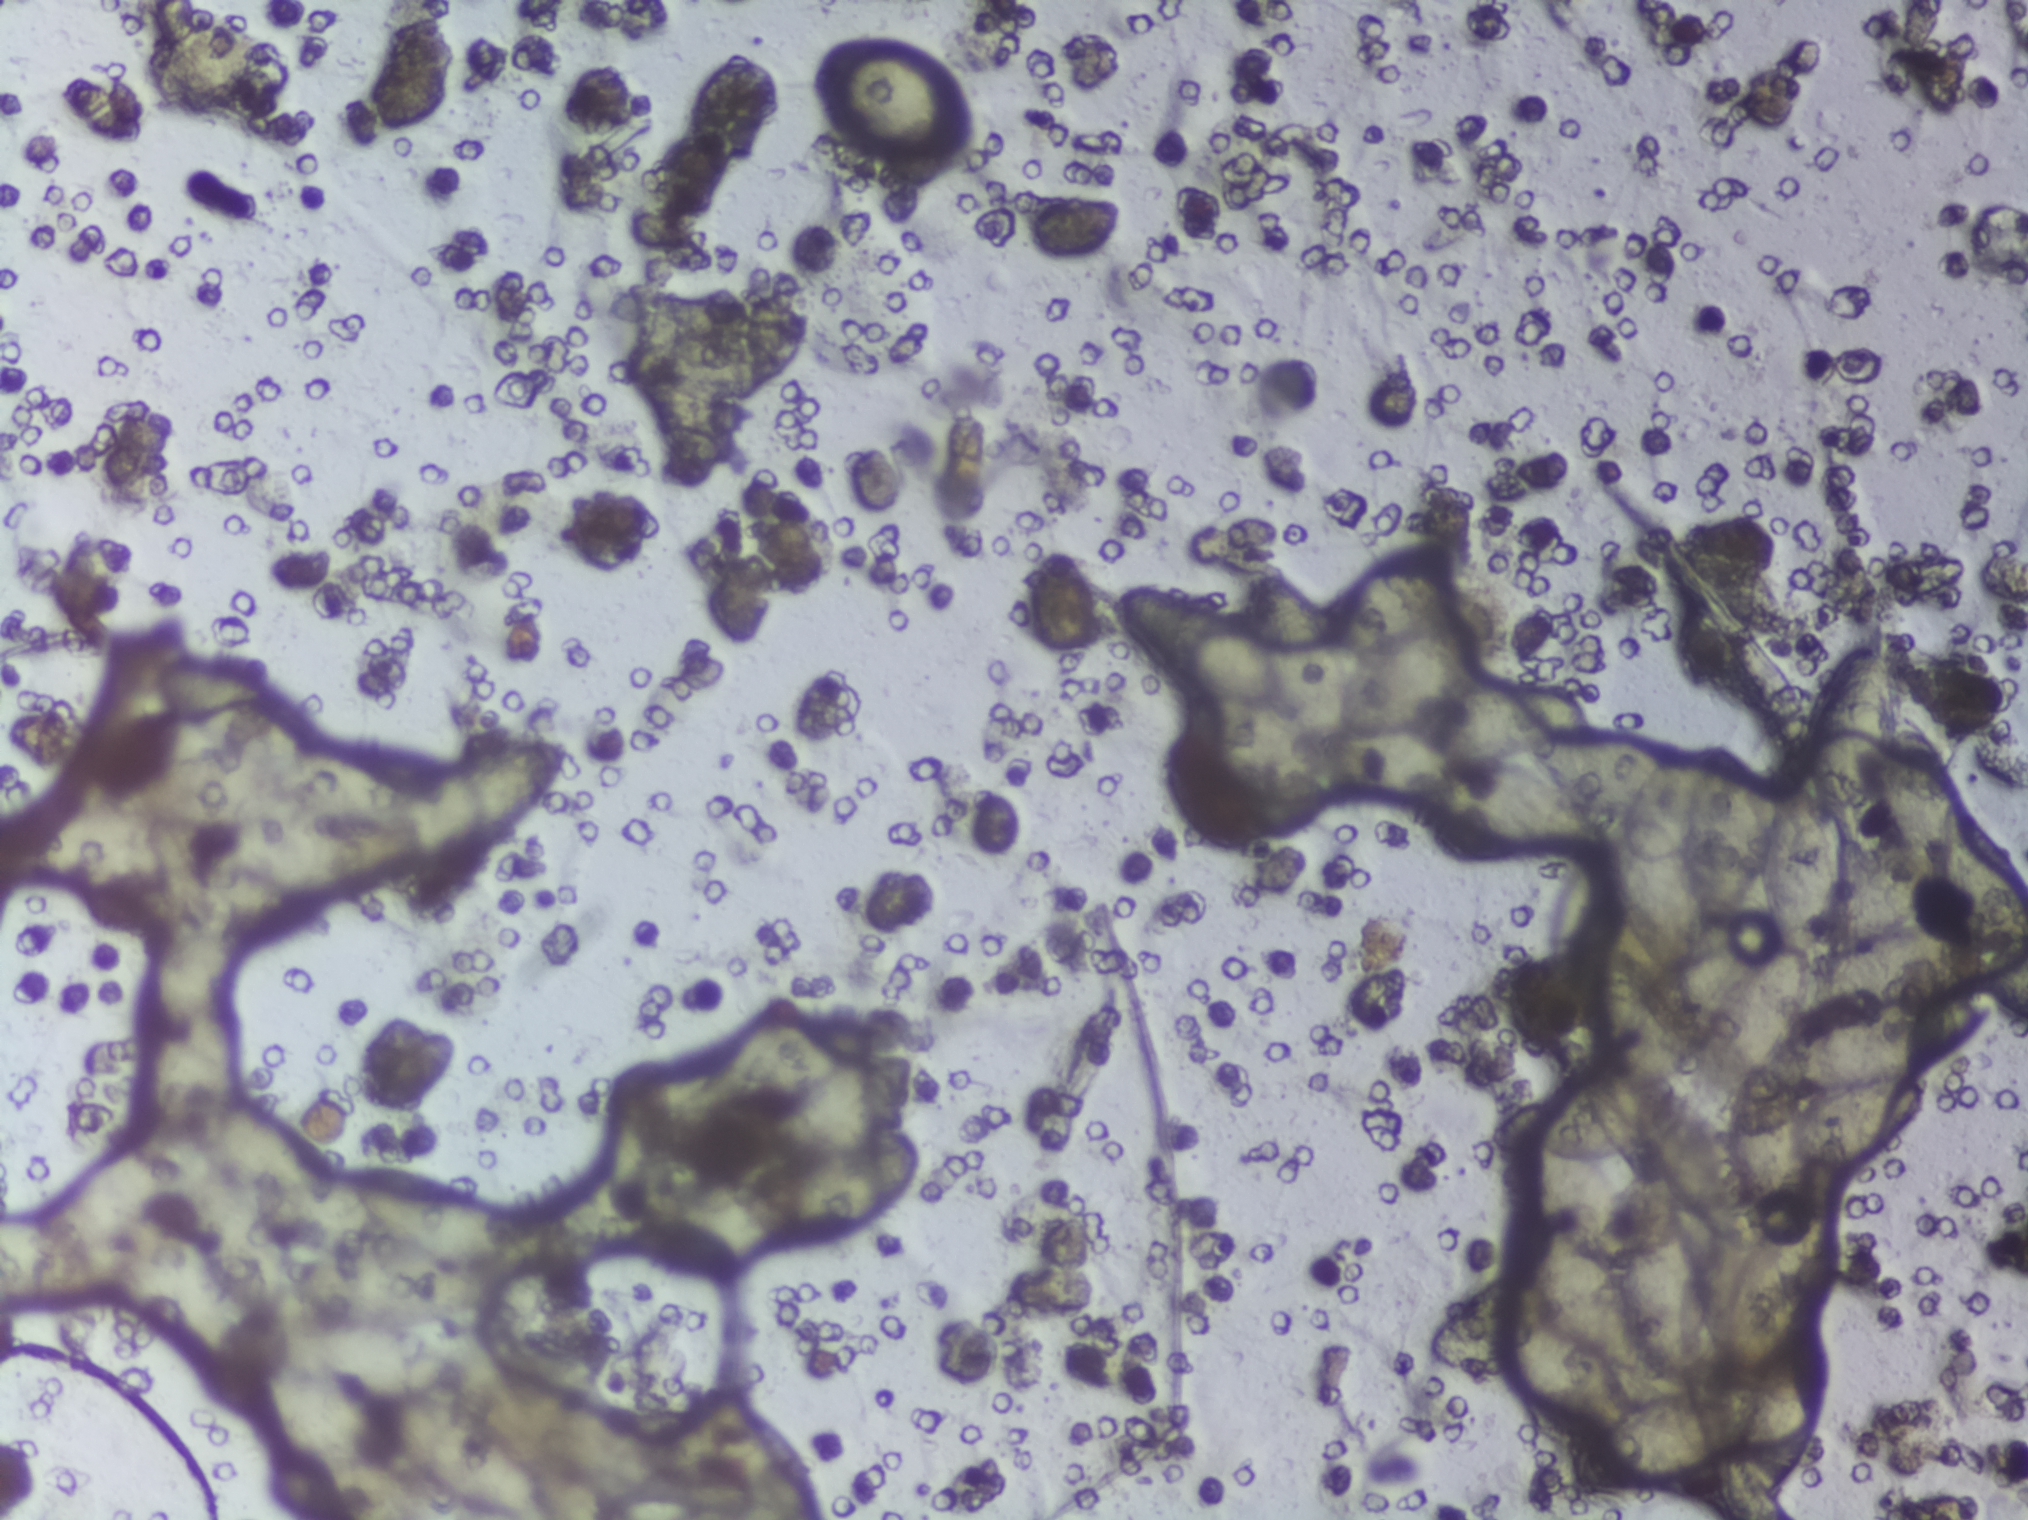
Photograph from an automated digital microscope: urine filter membrane, 4× objective.
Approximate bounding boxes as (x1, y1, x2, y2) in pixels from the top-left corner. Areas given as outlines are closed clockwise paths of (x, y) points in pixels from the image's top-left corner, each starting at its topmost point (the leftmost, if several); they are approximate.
Schistosoma egg areas, outlined: outline (222, 651), (267, 651), (275, 657), (279, 681), (253, 706), (284, 721), (312, 750), (388, 750), (441, 762), (527, 740), (558, 740), (569, 749), (545, 799), (500, 842), (462, 859), (432, 859), (413, 850), (348, 891), (293, 893), (279, 913), (241, 930), (245, 955), (221, 1000), (235, 1037), (231, 1091), (312, 1142), (335, 1170), (396, 1170), (537, 1226), (547, 1245), (540, 1269), (501, 1281), (496, 1297), (474, 1316), (422, 1327), (450, 1340), (456, 1351), (450, 1381), (434, 1396), (486, 1417), (514, 1441), (537, 1478), (534, 1516), (475, 1513), (429, 1493), (419, 1519), (278, 1518), (263, 1501), (263, 1479), (279, 1458), (301, 1456), (209, 1394), (211, 1370), (139, 1322), (121, 1296), (86, 1292), (0, 1303), (0, 1214), (47, 1215), (54, 1199), (151, 1125), (149, 1062), (159, 1038), (140, 1034), (137, 1004), (154, 952), (171, 938), (168, 925), (146, 915), (130, 890), (100, 888), (50, 870), (36, 853), (70, 812), (113, 808), (118, 791), (160, 764), (158, 740), (174, 712), (159, 694), (159, 661) (eggs clustered together; reaching the left and bottom edges of the frame); box (553, 1016, 919, 1256) (eggs clustered together); box (811, 45, 975, 158); outline (1434, 541), (1443, 541), (1450, 555), (1444, 610), (1467, 612), (1473, 628), (1467, 682), (1559, 686), (1581, 706), (1576, 727), (1583, 731), (1645, 738), (1680, 752), (1704, 753), (1723, 742), (1744, 762), (1763, 815), (1788, 767), (1809, 756), (1801, 733), (1806, 700), (1849, 645), (1894, 626), (1896, 713), (1918, 721), (1932, 737), (1967, 818), (2015, 858), (2026, 886), (2027, 1030), (1994, 1011), (1976, 1037), (1930, 1075), (1931, 1101), (1898, 1143), (1857, 1171), (1818, 1171), (1818, 1200), (1826, 1199), (1832, 1210), (1837, 1249), (1812, 1323), (1825, 1352), (1825, 1406), (1808, 1451), (1750, 1519), (1738, 1519), (1730, 1509), (1719, 1459), (1633, 1492), (1565, 1479), (1562, 1470), (1582, 1457), (1587, 1441), (1517, 1399), (1500, 1375), (1446, 1363), (1427, 1346), (1458, 1305), (1516, 1280), (1505, 1234), (1533, 1222), (1512, 1199), (1502, 1150), (1486, 1139), (1486, 1130), (1523, 1103), (1614, 1077), (1600, 1027), (1597, 963), (1610, 918), (1598, 868), (1618, 822), (1582, 839), (1480, 849), (1433, 833), (1397, 804), (1353, 804), (1323, 784), (1305, 826), (1286, 836), (1262, 832), (1248, 852), (1223, 853), (1173, 813), (1164, 797), (1165, 740), (1184, 722), (1198, 722), (1210, 732), (1216, 706), (1170, 683), (1119, 631), (1111, 602), (1120, 592), (1152, 583), (1242, 616), (1250, 583), (1262, 572), (1280, 571), (1310, 594), (1332, 625), (1347, 589), (1379, 558) (eggs clustered together; reaching the right and bottom edges of the frame). About 21% of the image's pixels are marked (the marked pixels themselves, not the boxes and the outlines around them). A single outlined area may contain several eggs. A marked egg may occasionally be S. mansoni rather than S. haematobium.